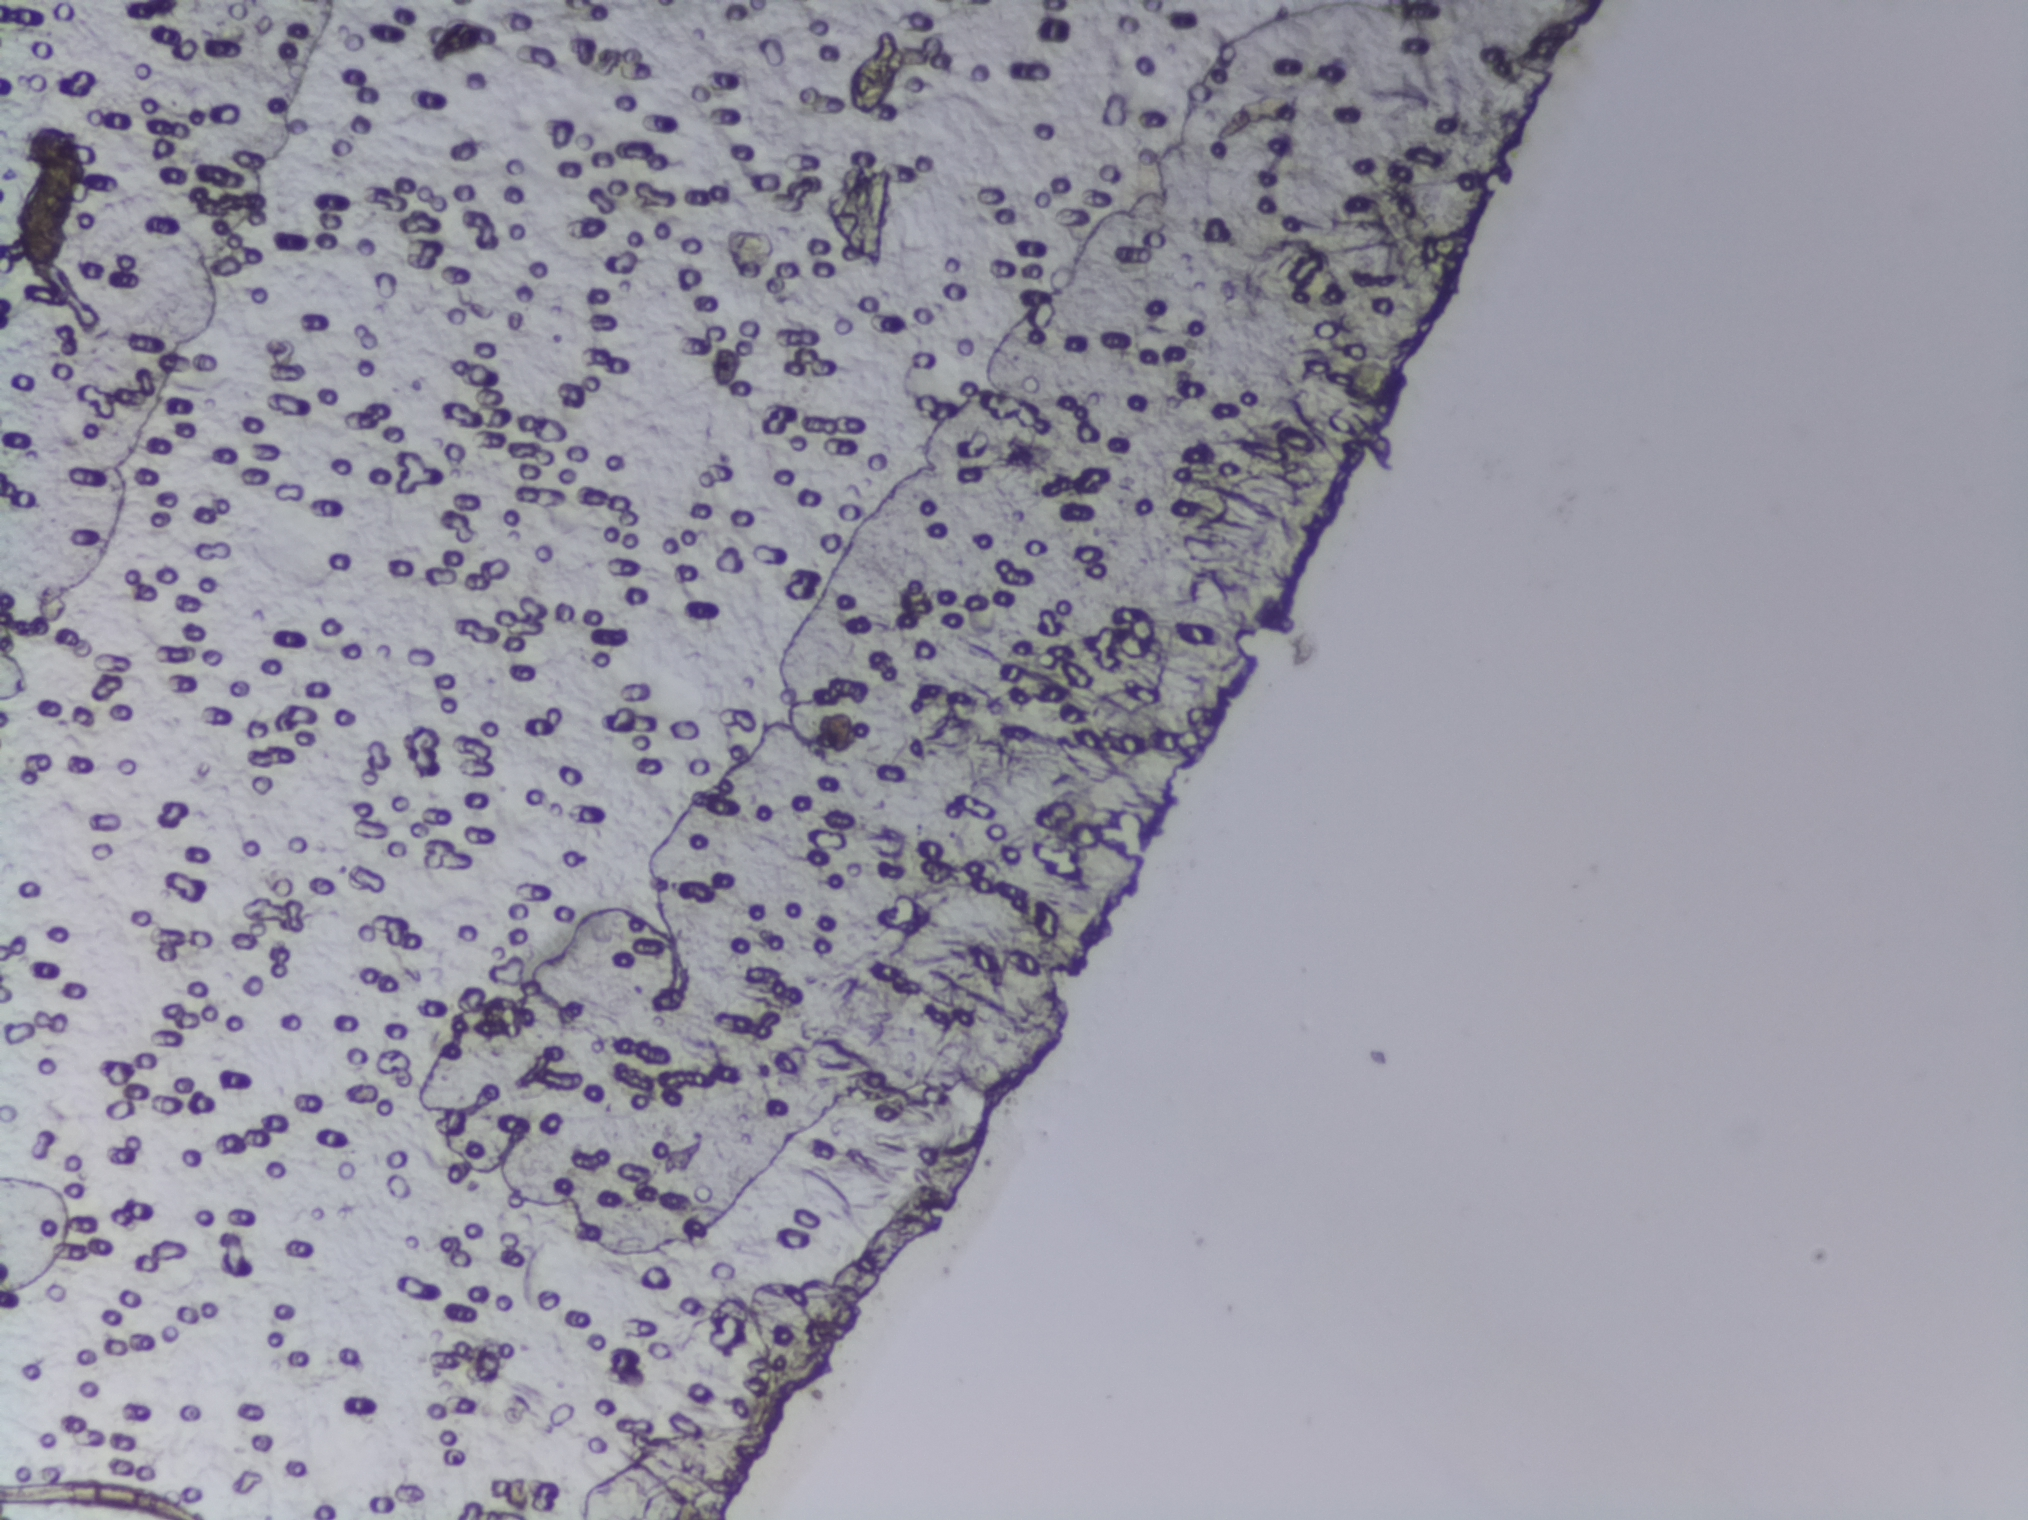
Photomicrograph of a urine filtration membrane, 4× objective. The image covers about 1.5 × 1.1 mm of the membrane.
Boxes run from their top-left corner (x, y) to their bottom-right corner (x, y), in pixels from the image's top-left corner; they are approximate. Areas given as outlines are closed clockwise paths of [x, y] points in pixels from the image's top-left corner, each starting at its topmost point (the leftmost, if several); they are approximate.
The expert annotation outlines no Schistosoma egg in this image.